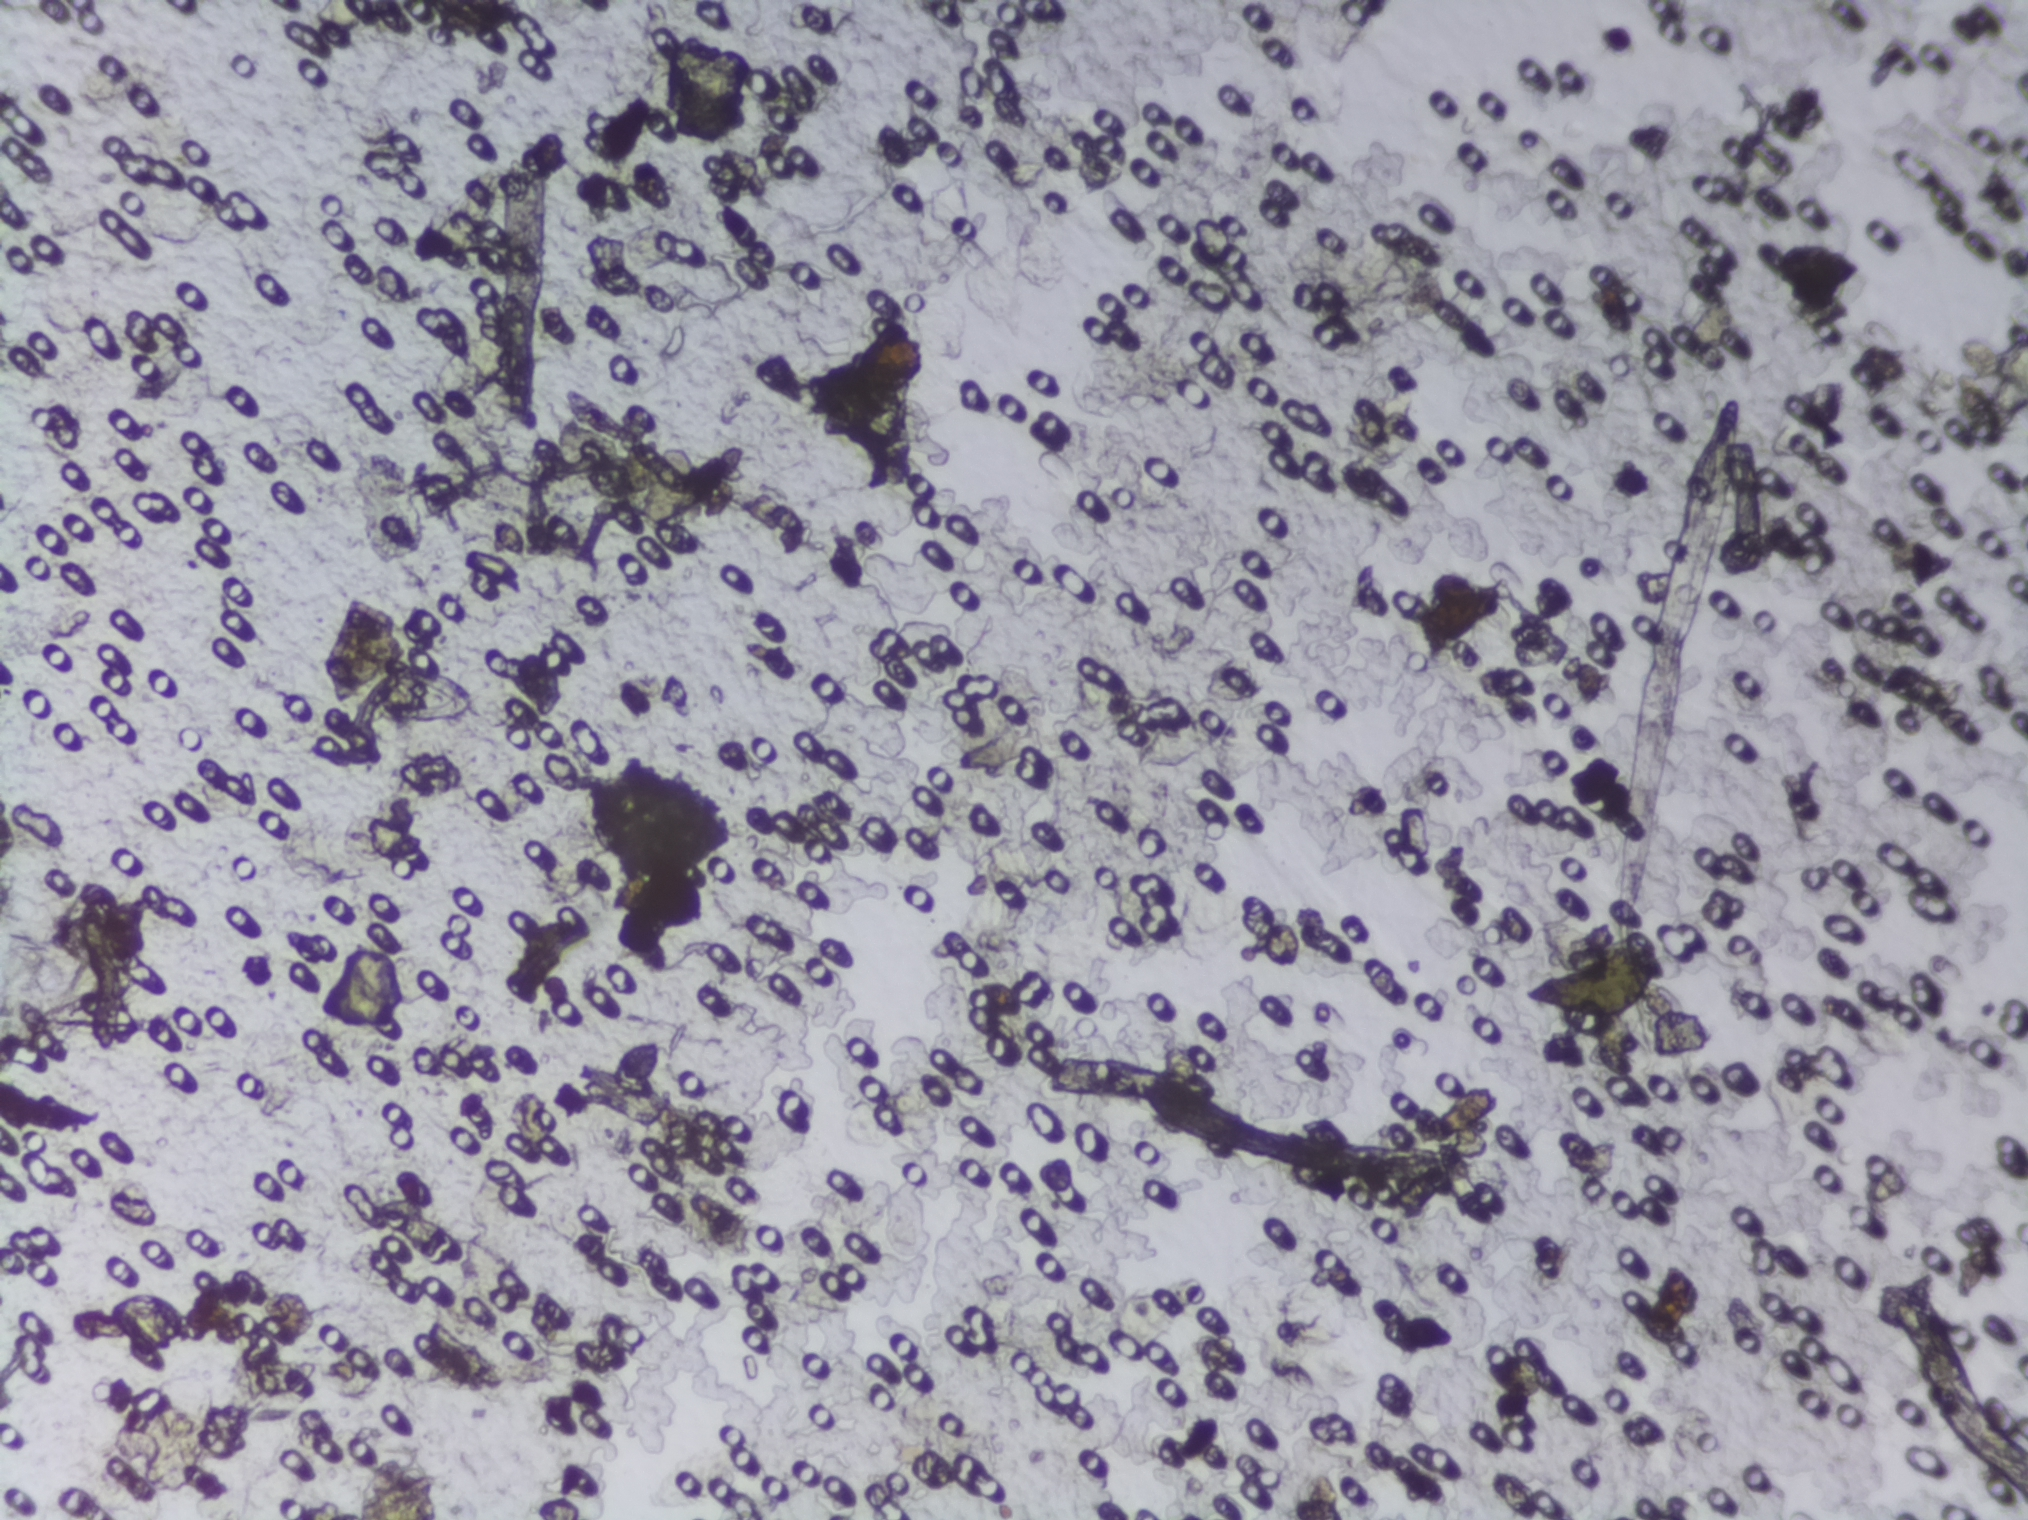
One field of view of a urine filter membrane, 4× objective, 2028 × 1520 pixels.
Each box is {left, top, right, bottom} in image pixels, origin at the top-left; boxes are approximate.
No Schistosoma egg is outlined in this image's expert annotation.